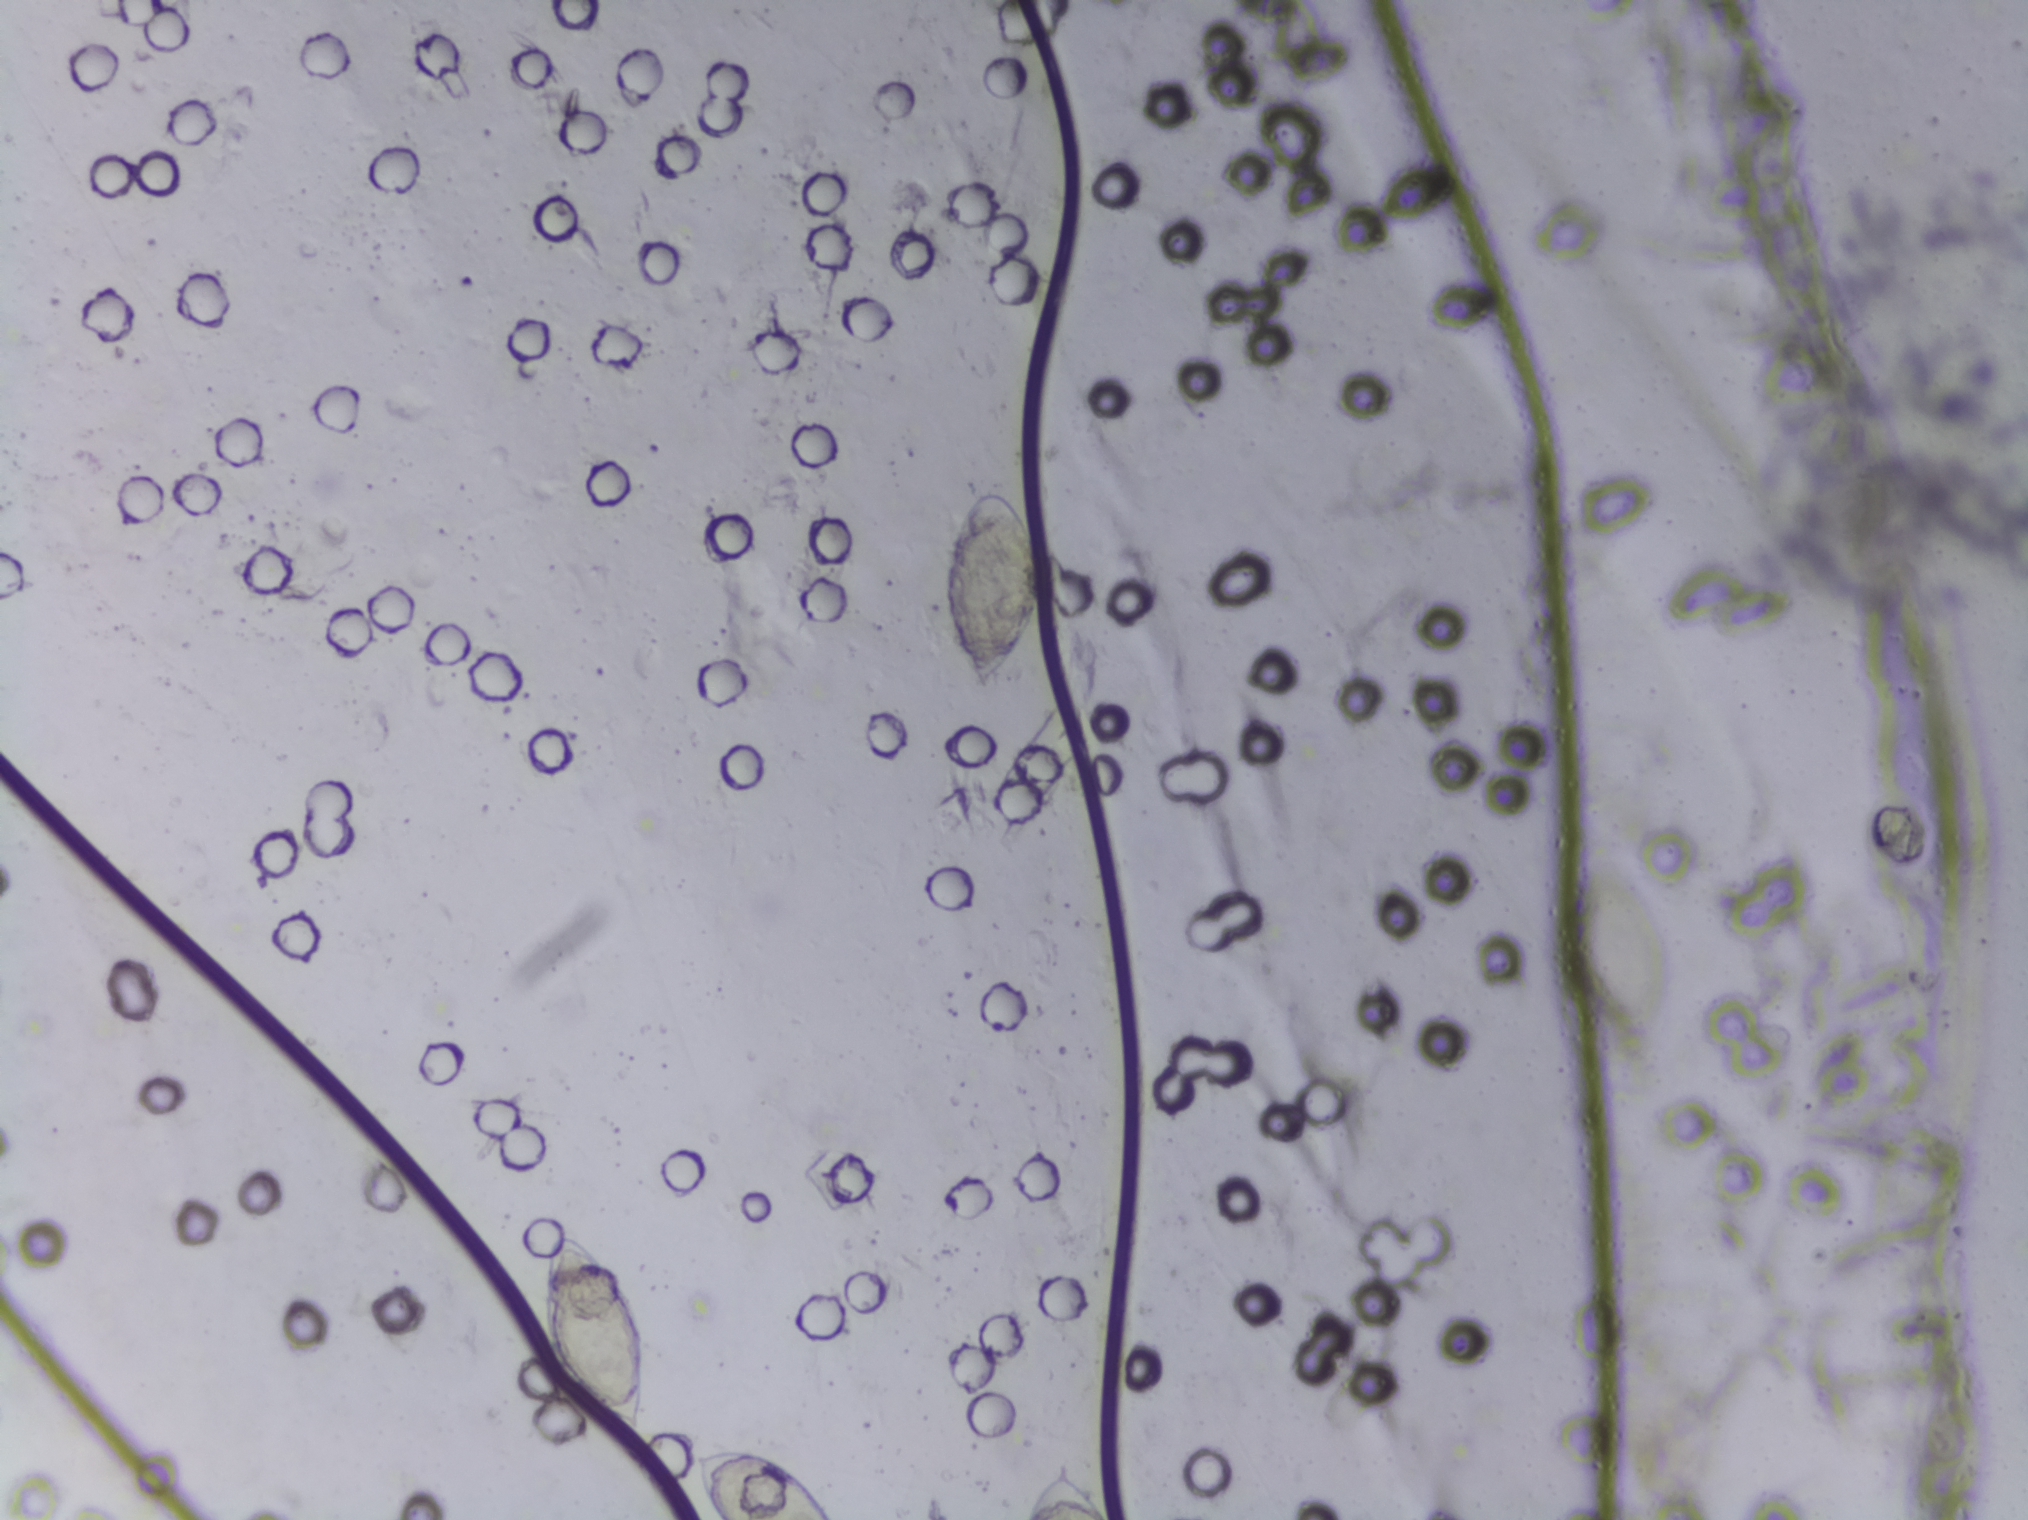
One field of view of a urine filter membrane, 4× objective, 2028 × 1520 pixels.
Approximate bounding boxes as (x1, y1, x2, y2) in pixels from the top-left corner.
The expert annotation outlines Schistosoma eggs at (541, 1229, 652, 1444); (693, 1445, 839, 1519) (reaching the bottom edge of the frame); (937, 484, 1036, 701); (1025, 1457, 1112, 1519) (reaching the bottom edge of the frame). Eggs that touch can end up inside the same outlined area.